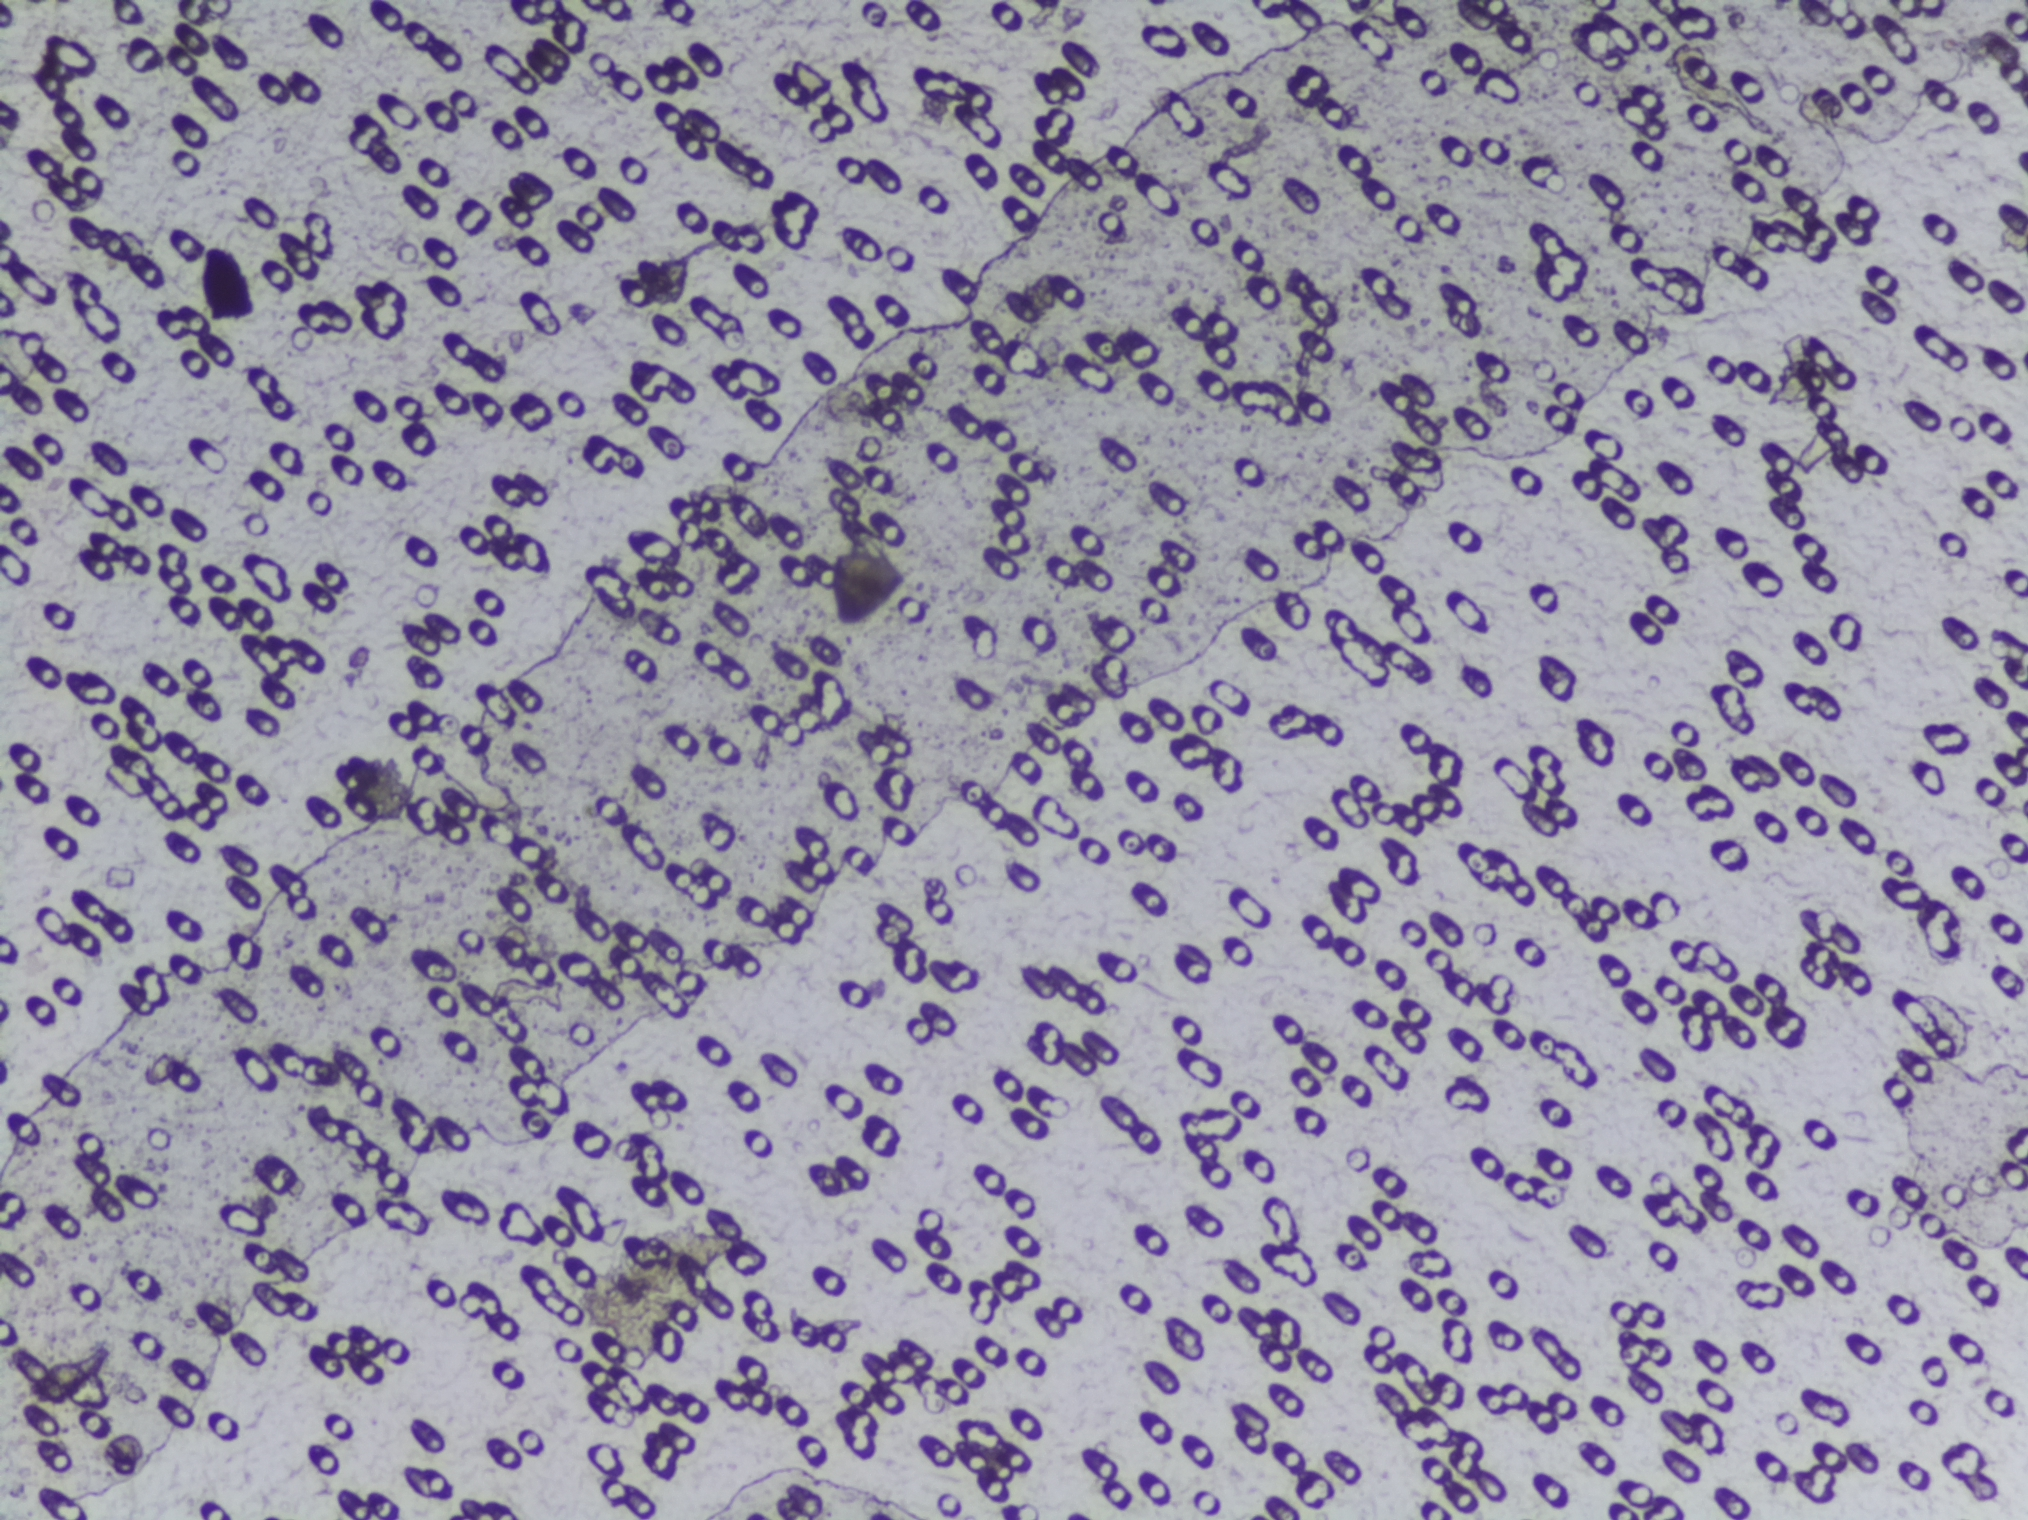
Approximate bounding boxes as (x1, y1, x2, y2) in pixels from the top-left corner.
Schistosoma eggs: none outlined.
One field of view of a urine filter membrane, 4× objective, 2028 × 1520 pixels.